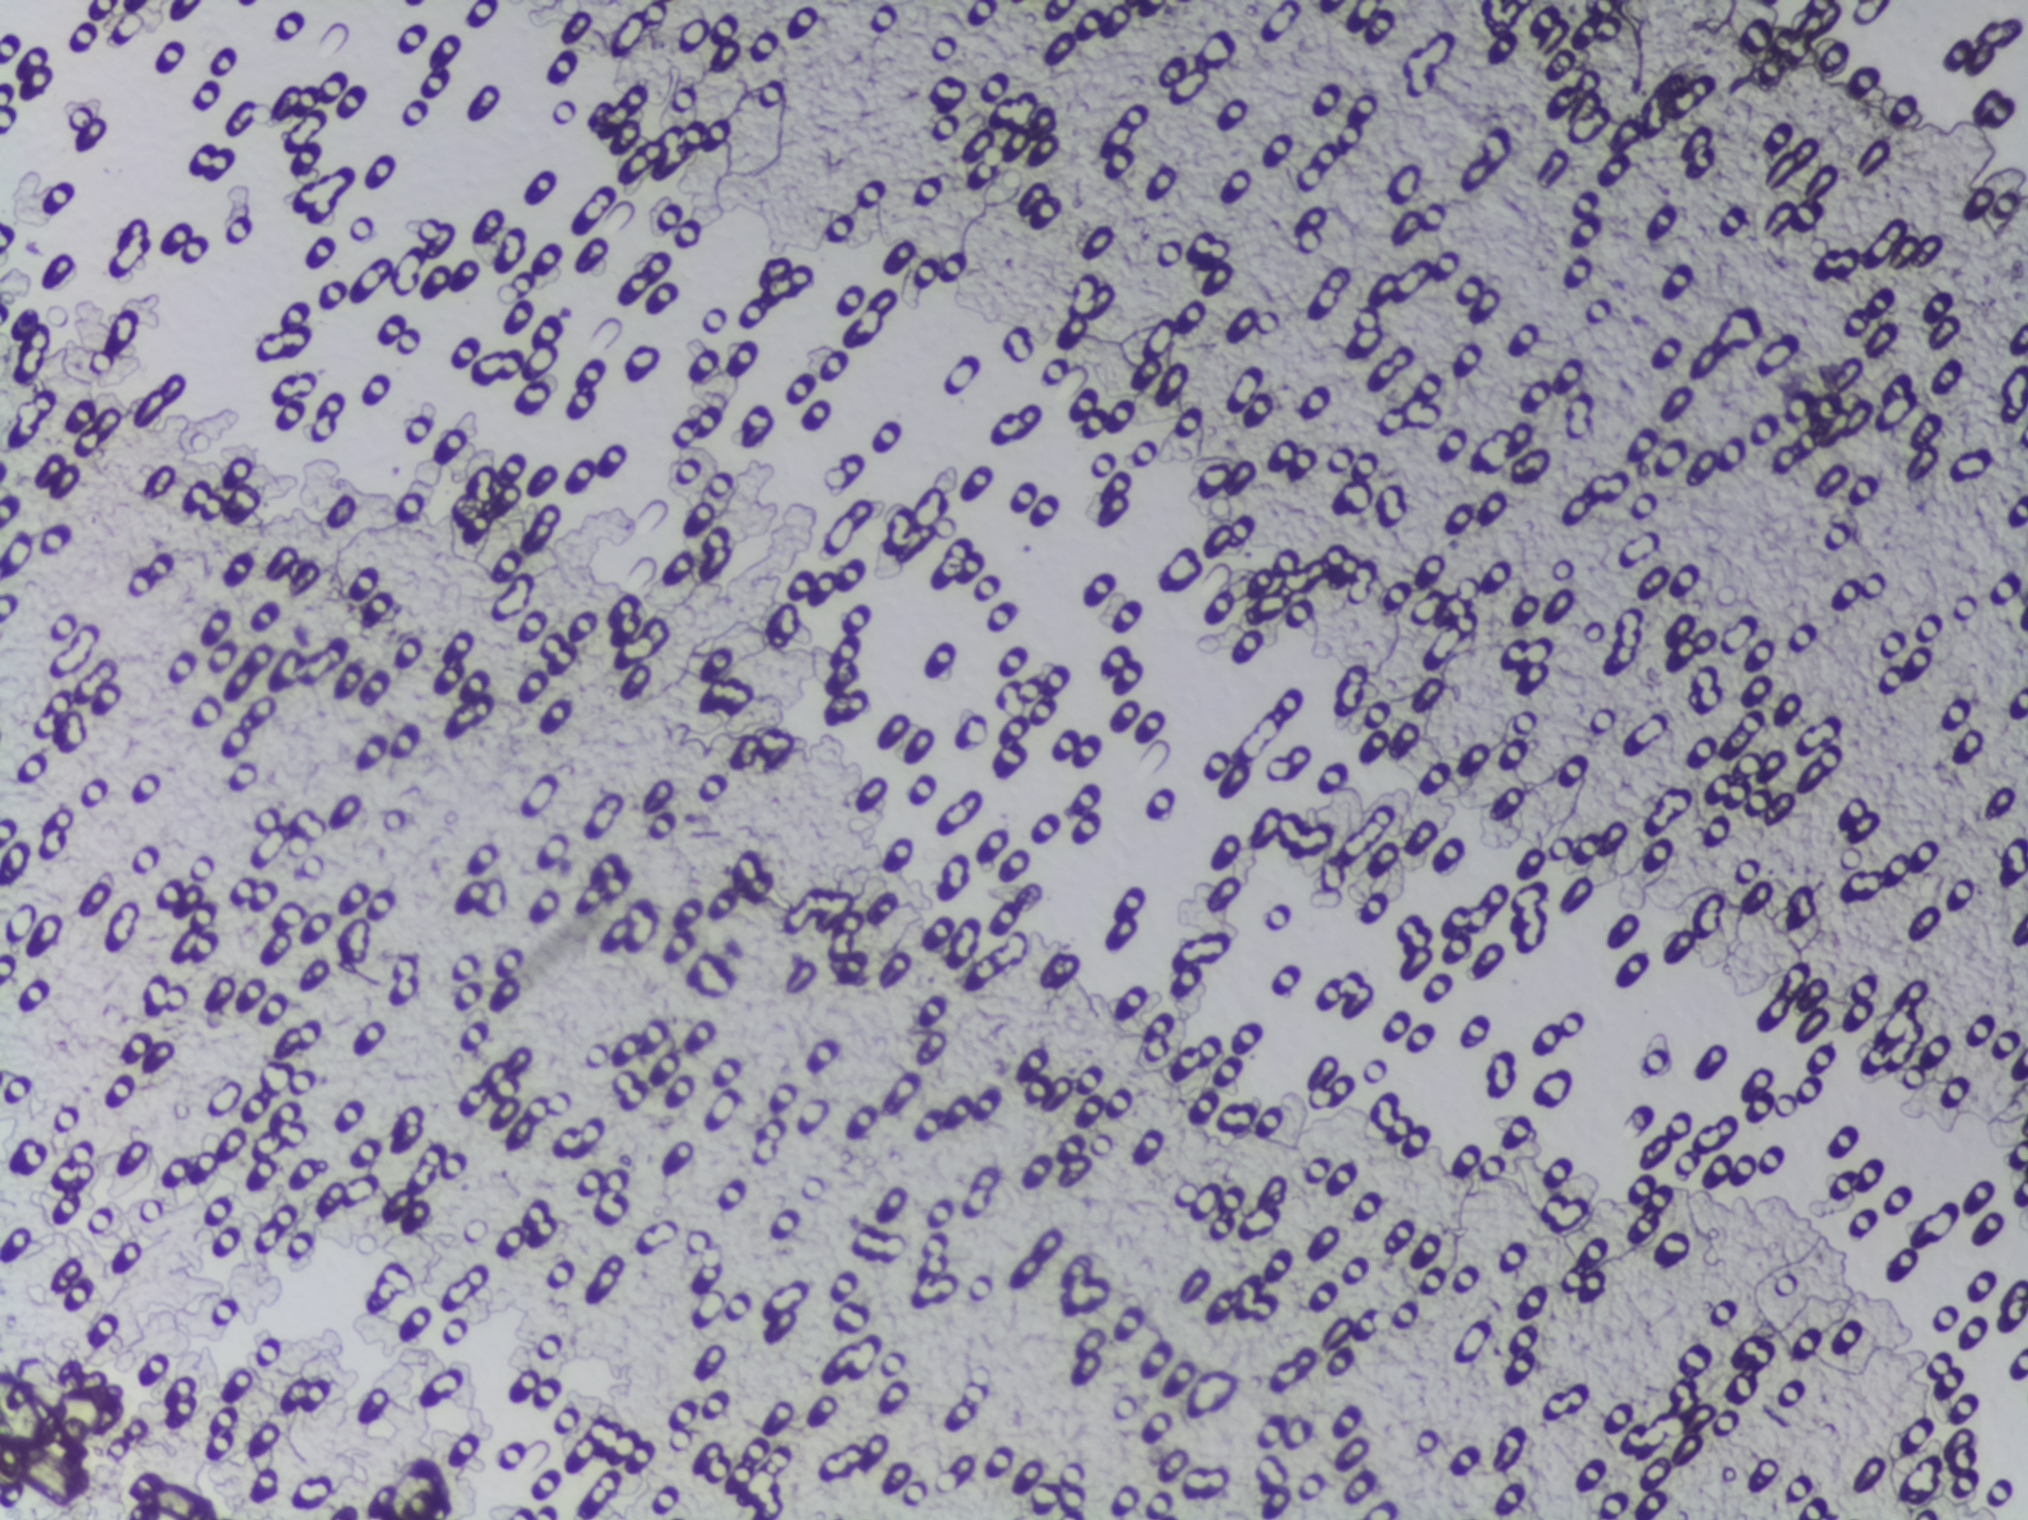
Urine filter membrane photographed through a 4× microscope objective.
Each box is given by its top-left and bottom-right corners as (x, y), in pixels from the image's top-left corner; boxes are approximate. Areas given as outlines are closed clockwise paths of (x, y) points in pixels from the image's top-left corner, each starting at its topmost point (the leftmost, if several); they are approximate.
The expert annotation outlines no Schistosoma egg in this image.